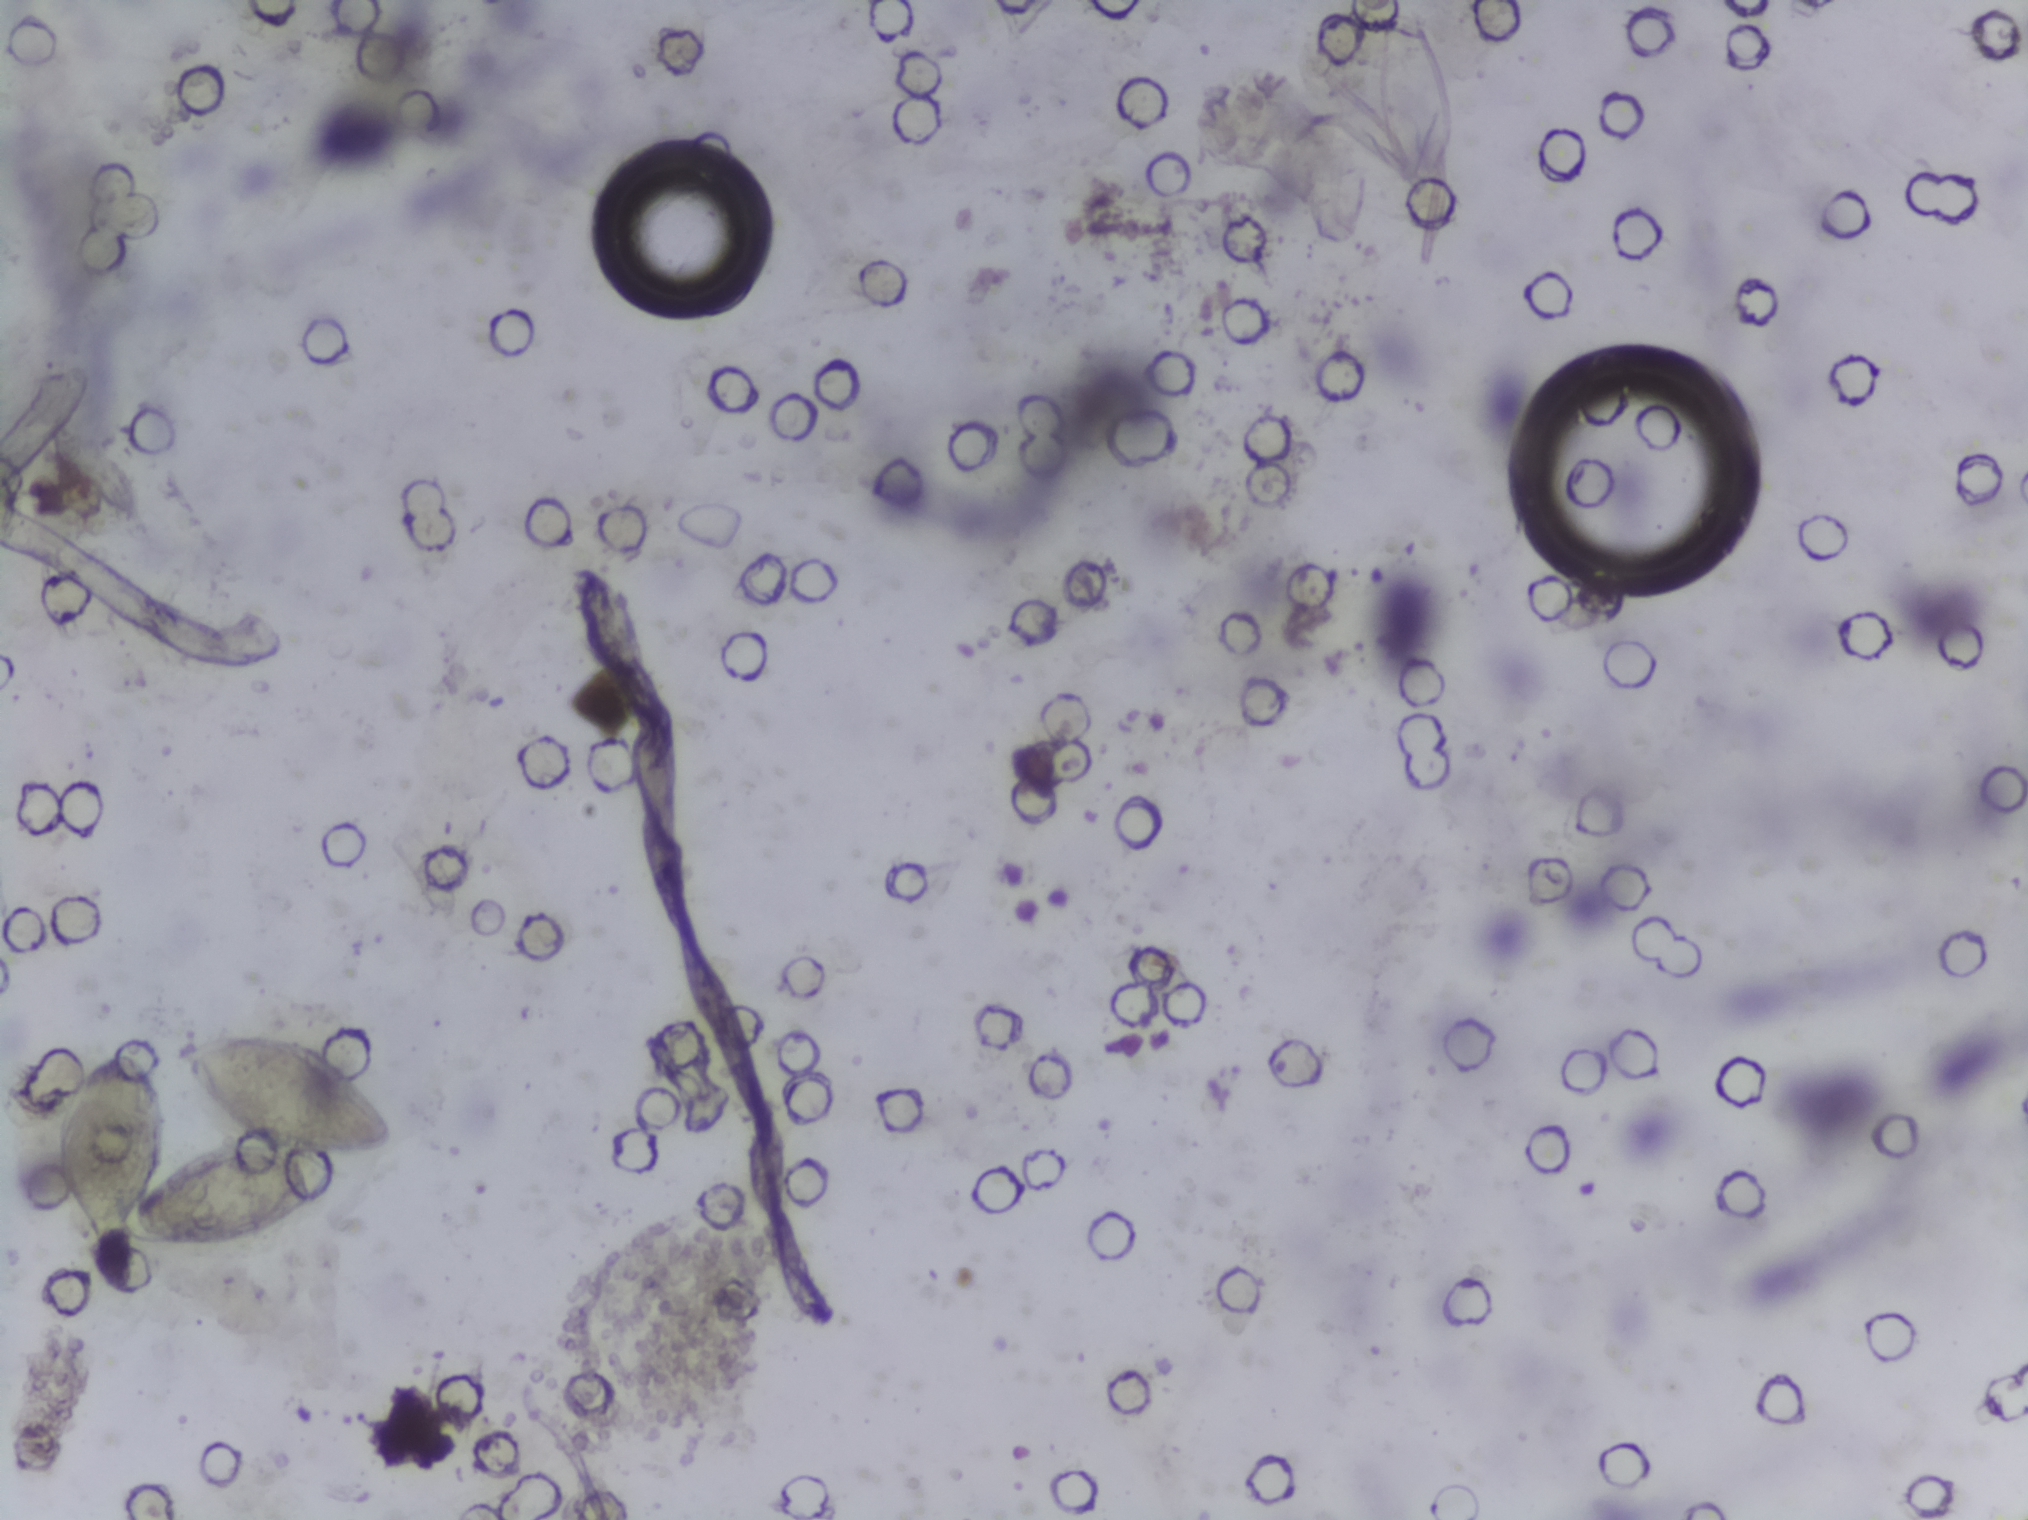
One field of view of a urine filter membrane, 4× objective, 2028 × 1520 pixels.
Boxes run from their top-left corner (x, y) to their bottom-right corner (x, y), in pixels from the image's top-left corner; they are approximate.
Schistosoma eggs are outlined in one area of this image: (52, 1030) to (396, 1259) (a cluster of eggs). Eggs that touch can end up inside the same outlined area.